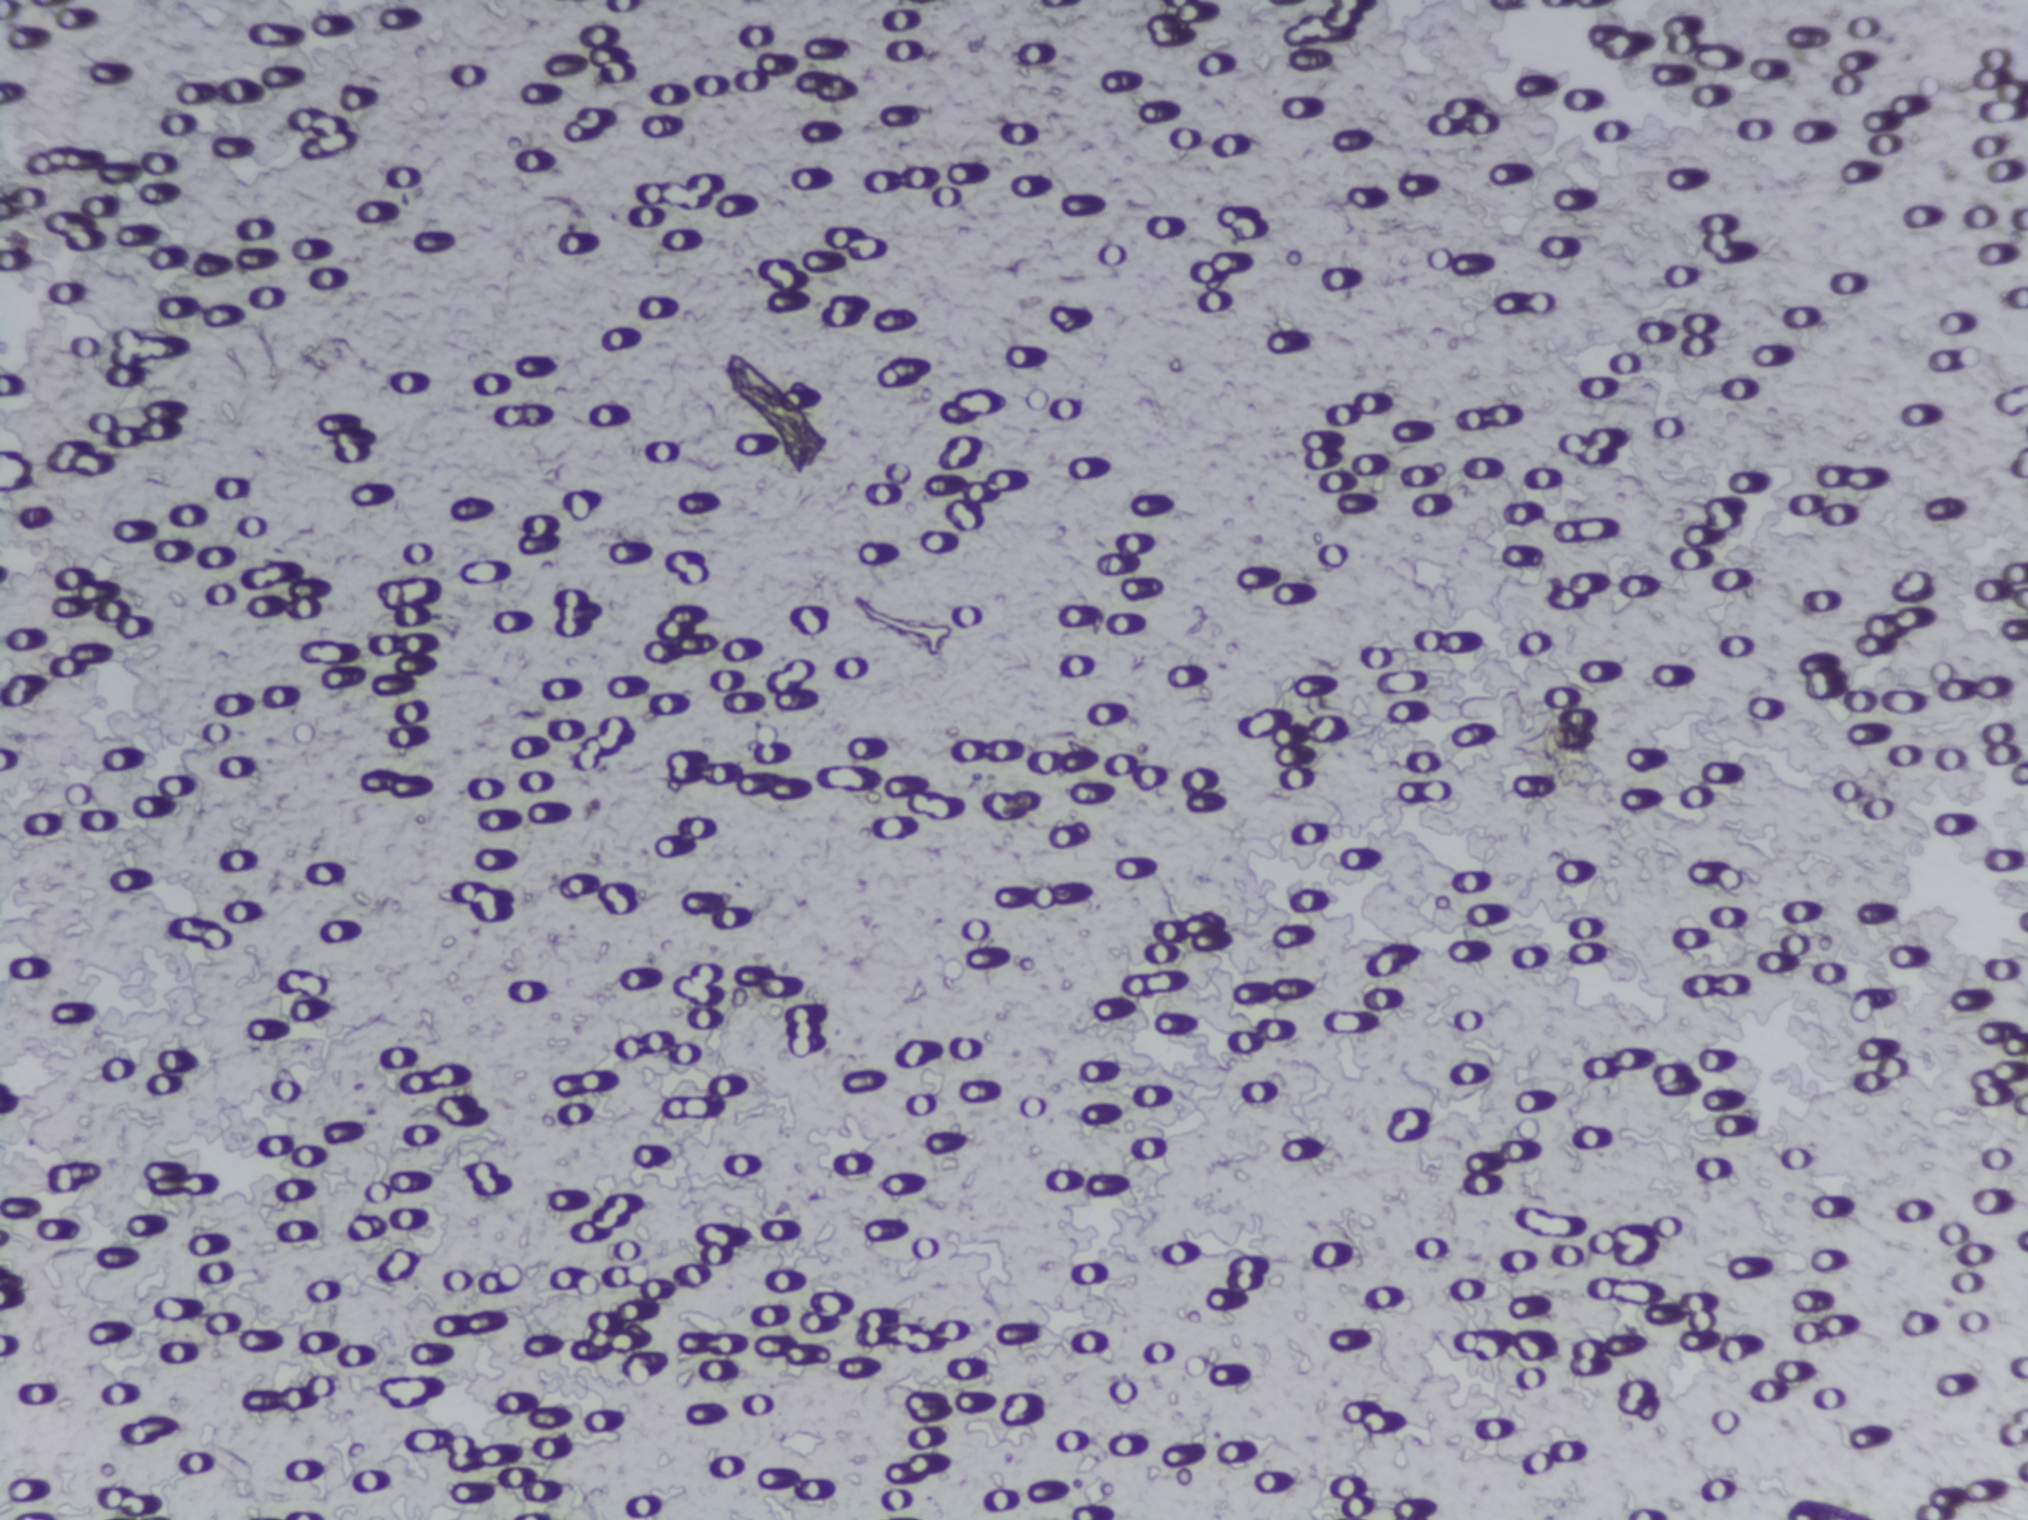
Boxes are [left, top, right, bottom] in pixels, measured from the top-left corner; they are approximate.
No Schistosoma egg is outlined in this image's expert annotation.
Photograph from an automated digital microscope: urine filter membrane, 4× objective.